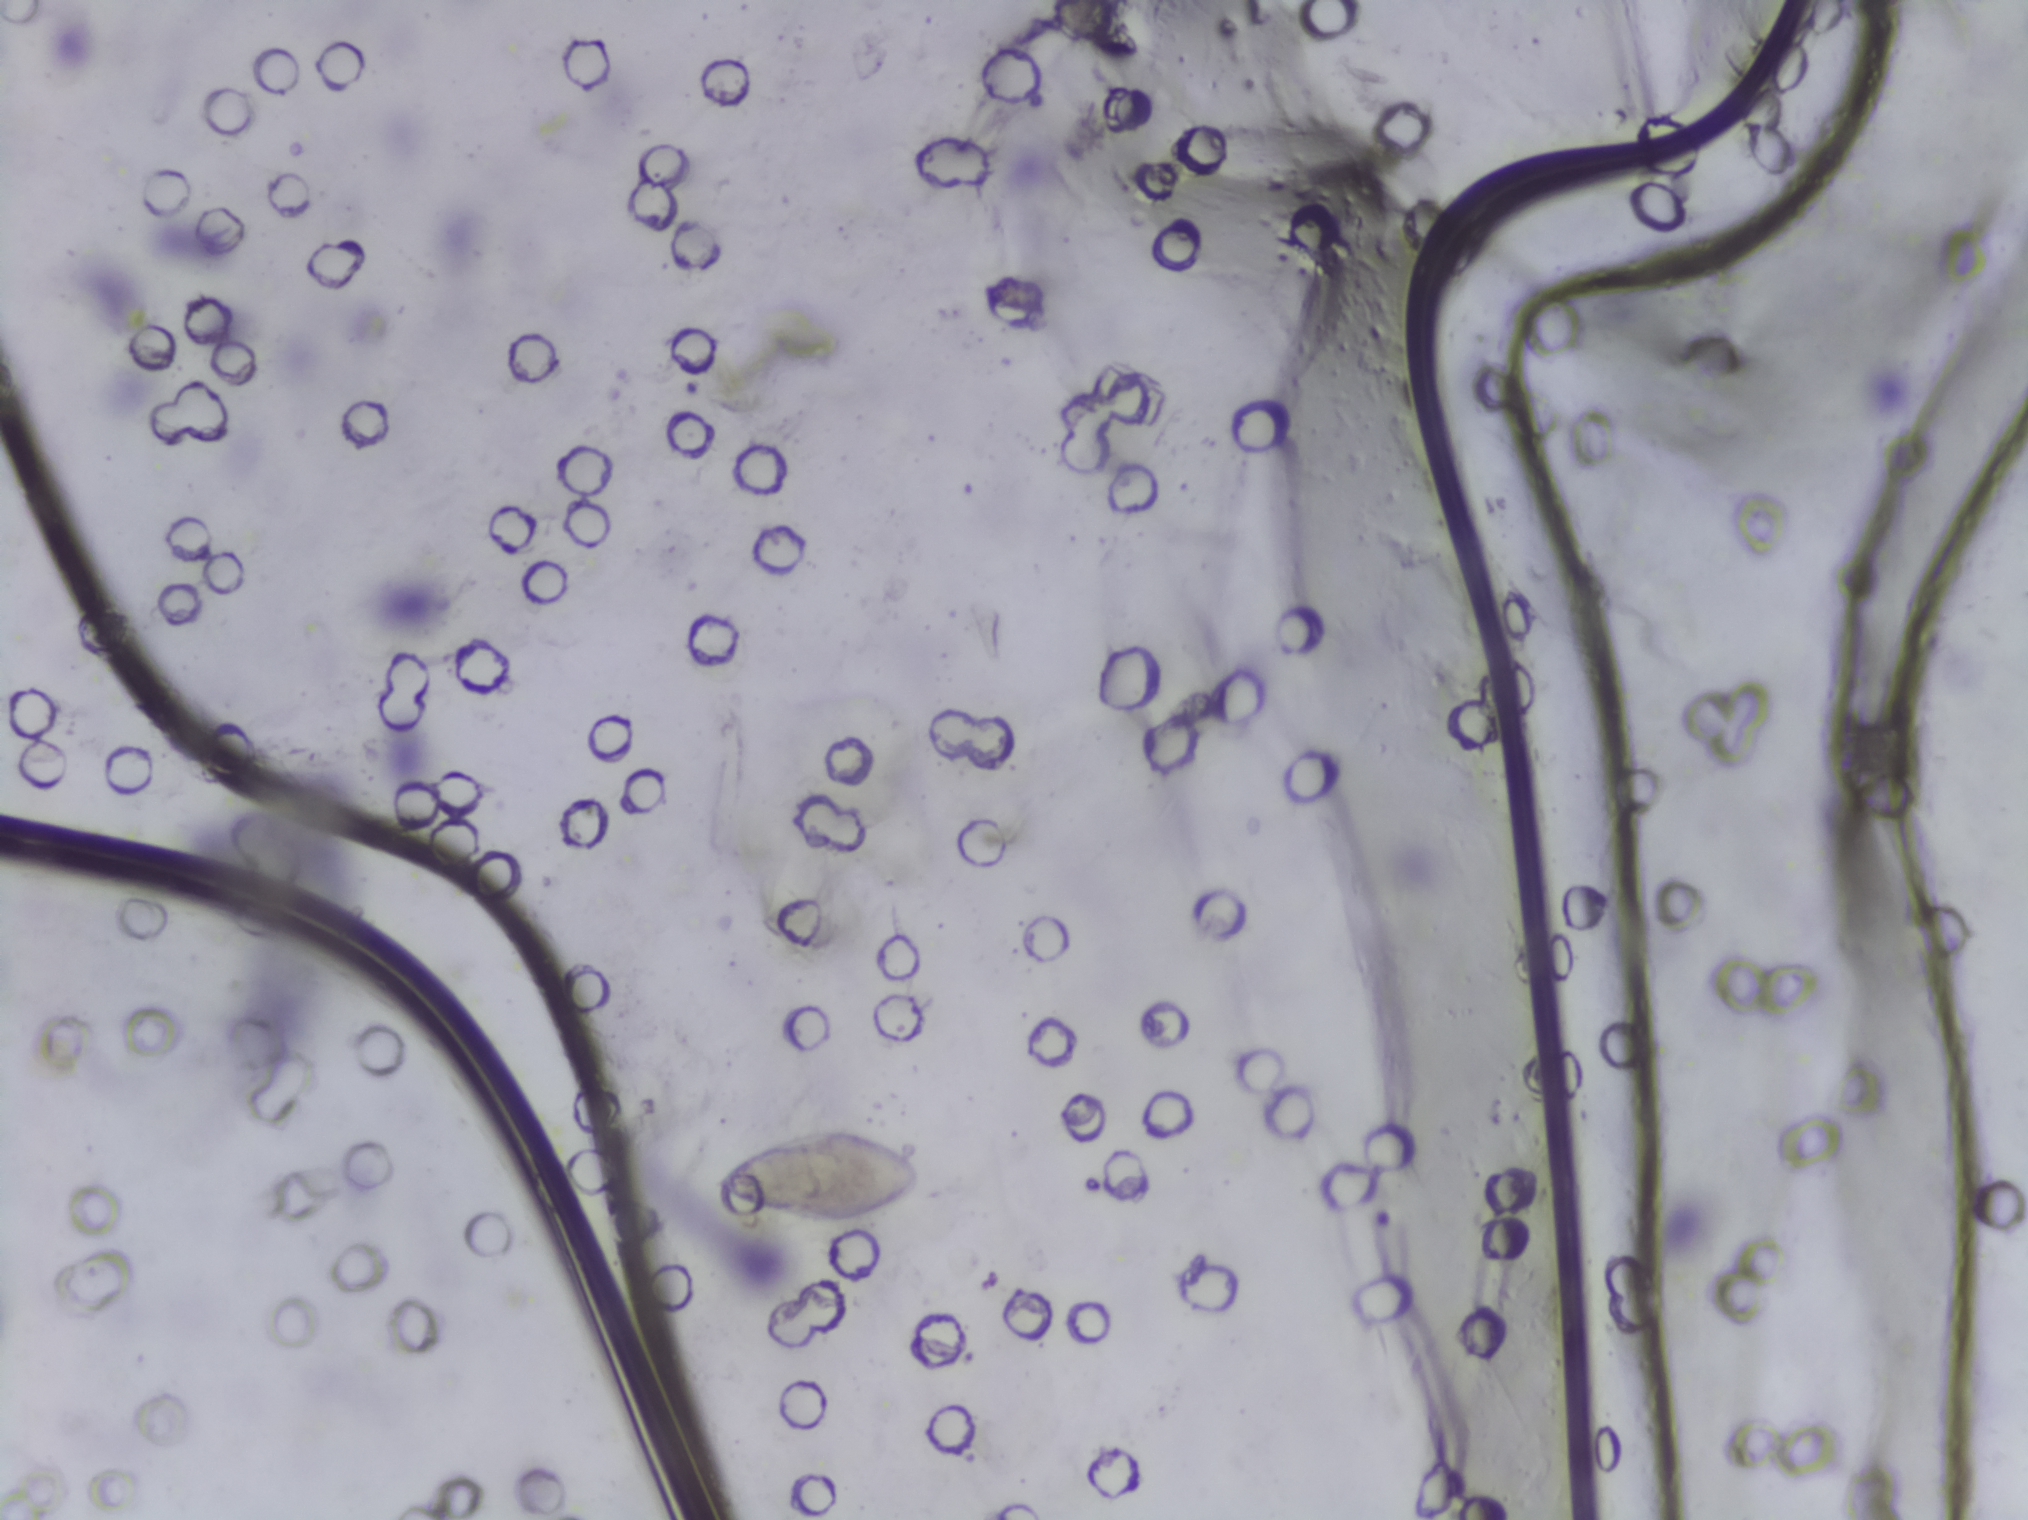
Photograph from an automated digital microscope: urine filter membrane, 4× objective. The image covers about 1.5 × 1.1 mm of the membrane.
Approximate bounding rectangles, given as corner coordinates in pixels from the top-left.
Schistosoma eggs are outlined in the expert annotation at (x1=709, y1=1121, x2=924, y2=1226). An outlined area can hold more than one egg. A marked egg may occasionally be S. mansoni rather than S. haematobium.